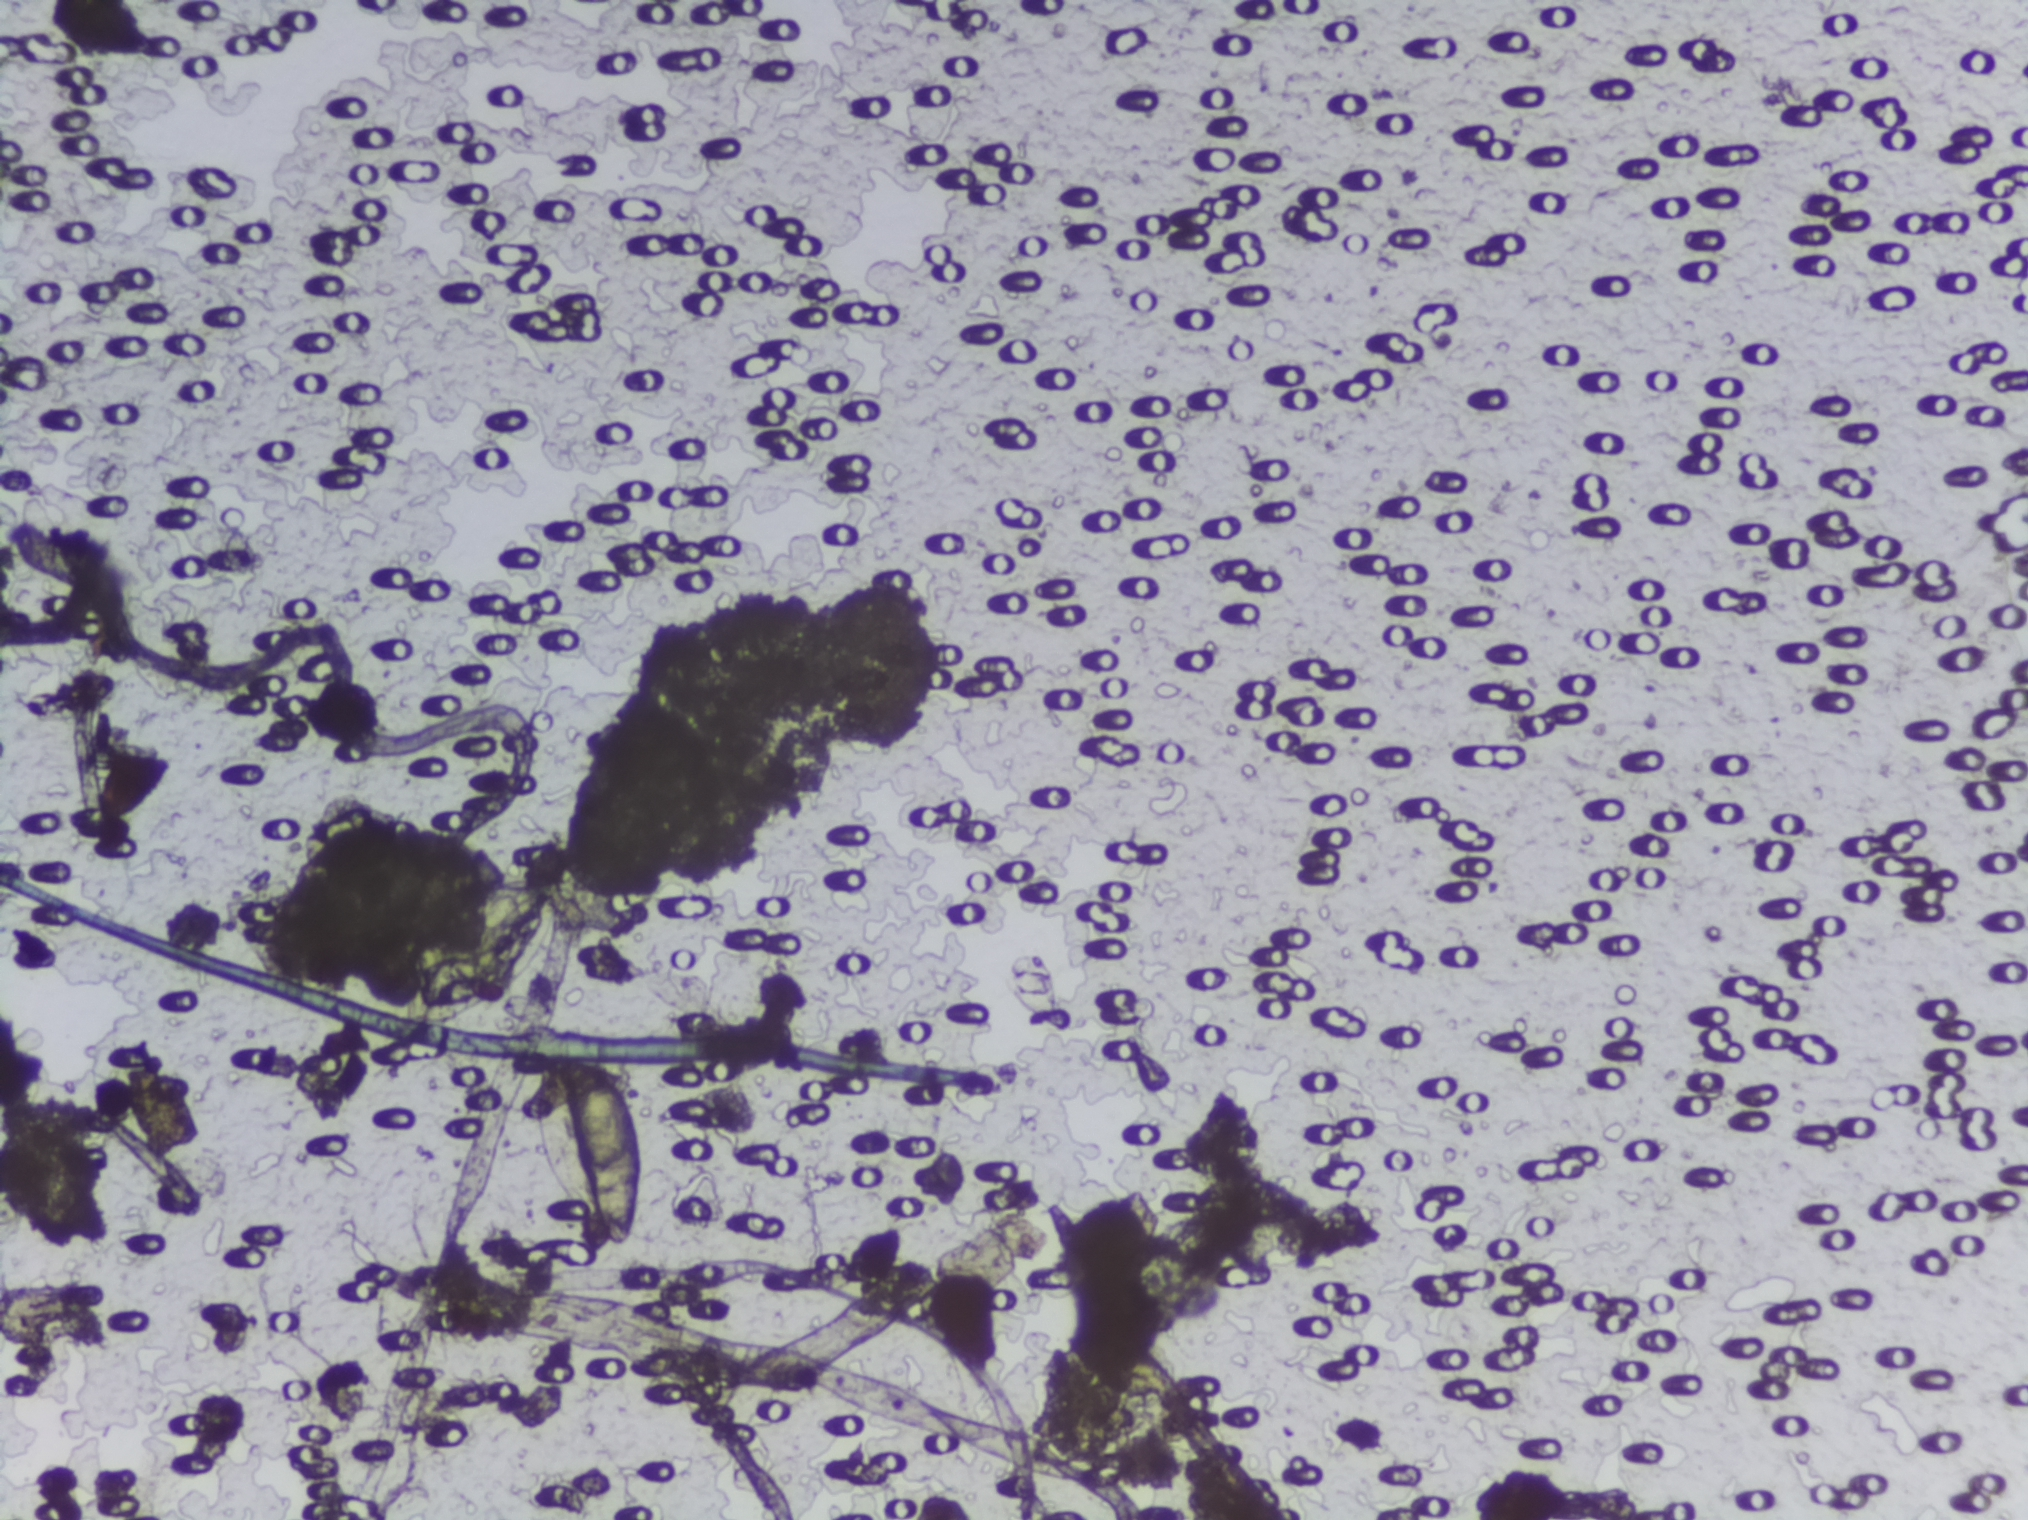
Photograph from an automated digital microscope: urine filter membrane, 4× objective. The field of view is about 1.5 mm × 1.1 mm.
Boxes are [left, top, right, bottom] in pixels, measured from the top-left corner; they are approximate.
Schistosoma eggs are outlined in one area of this image: [534, 1056, 652, 1246]. An outlined area can hold more than one egg.